One field of view of a urine filter membrane, 4× objective, 2028 × 1520 pixels.
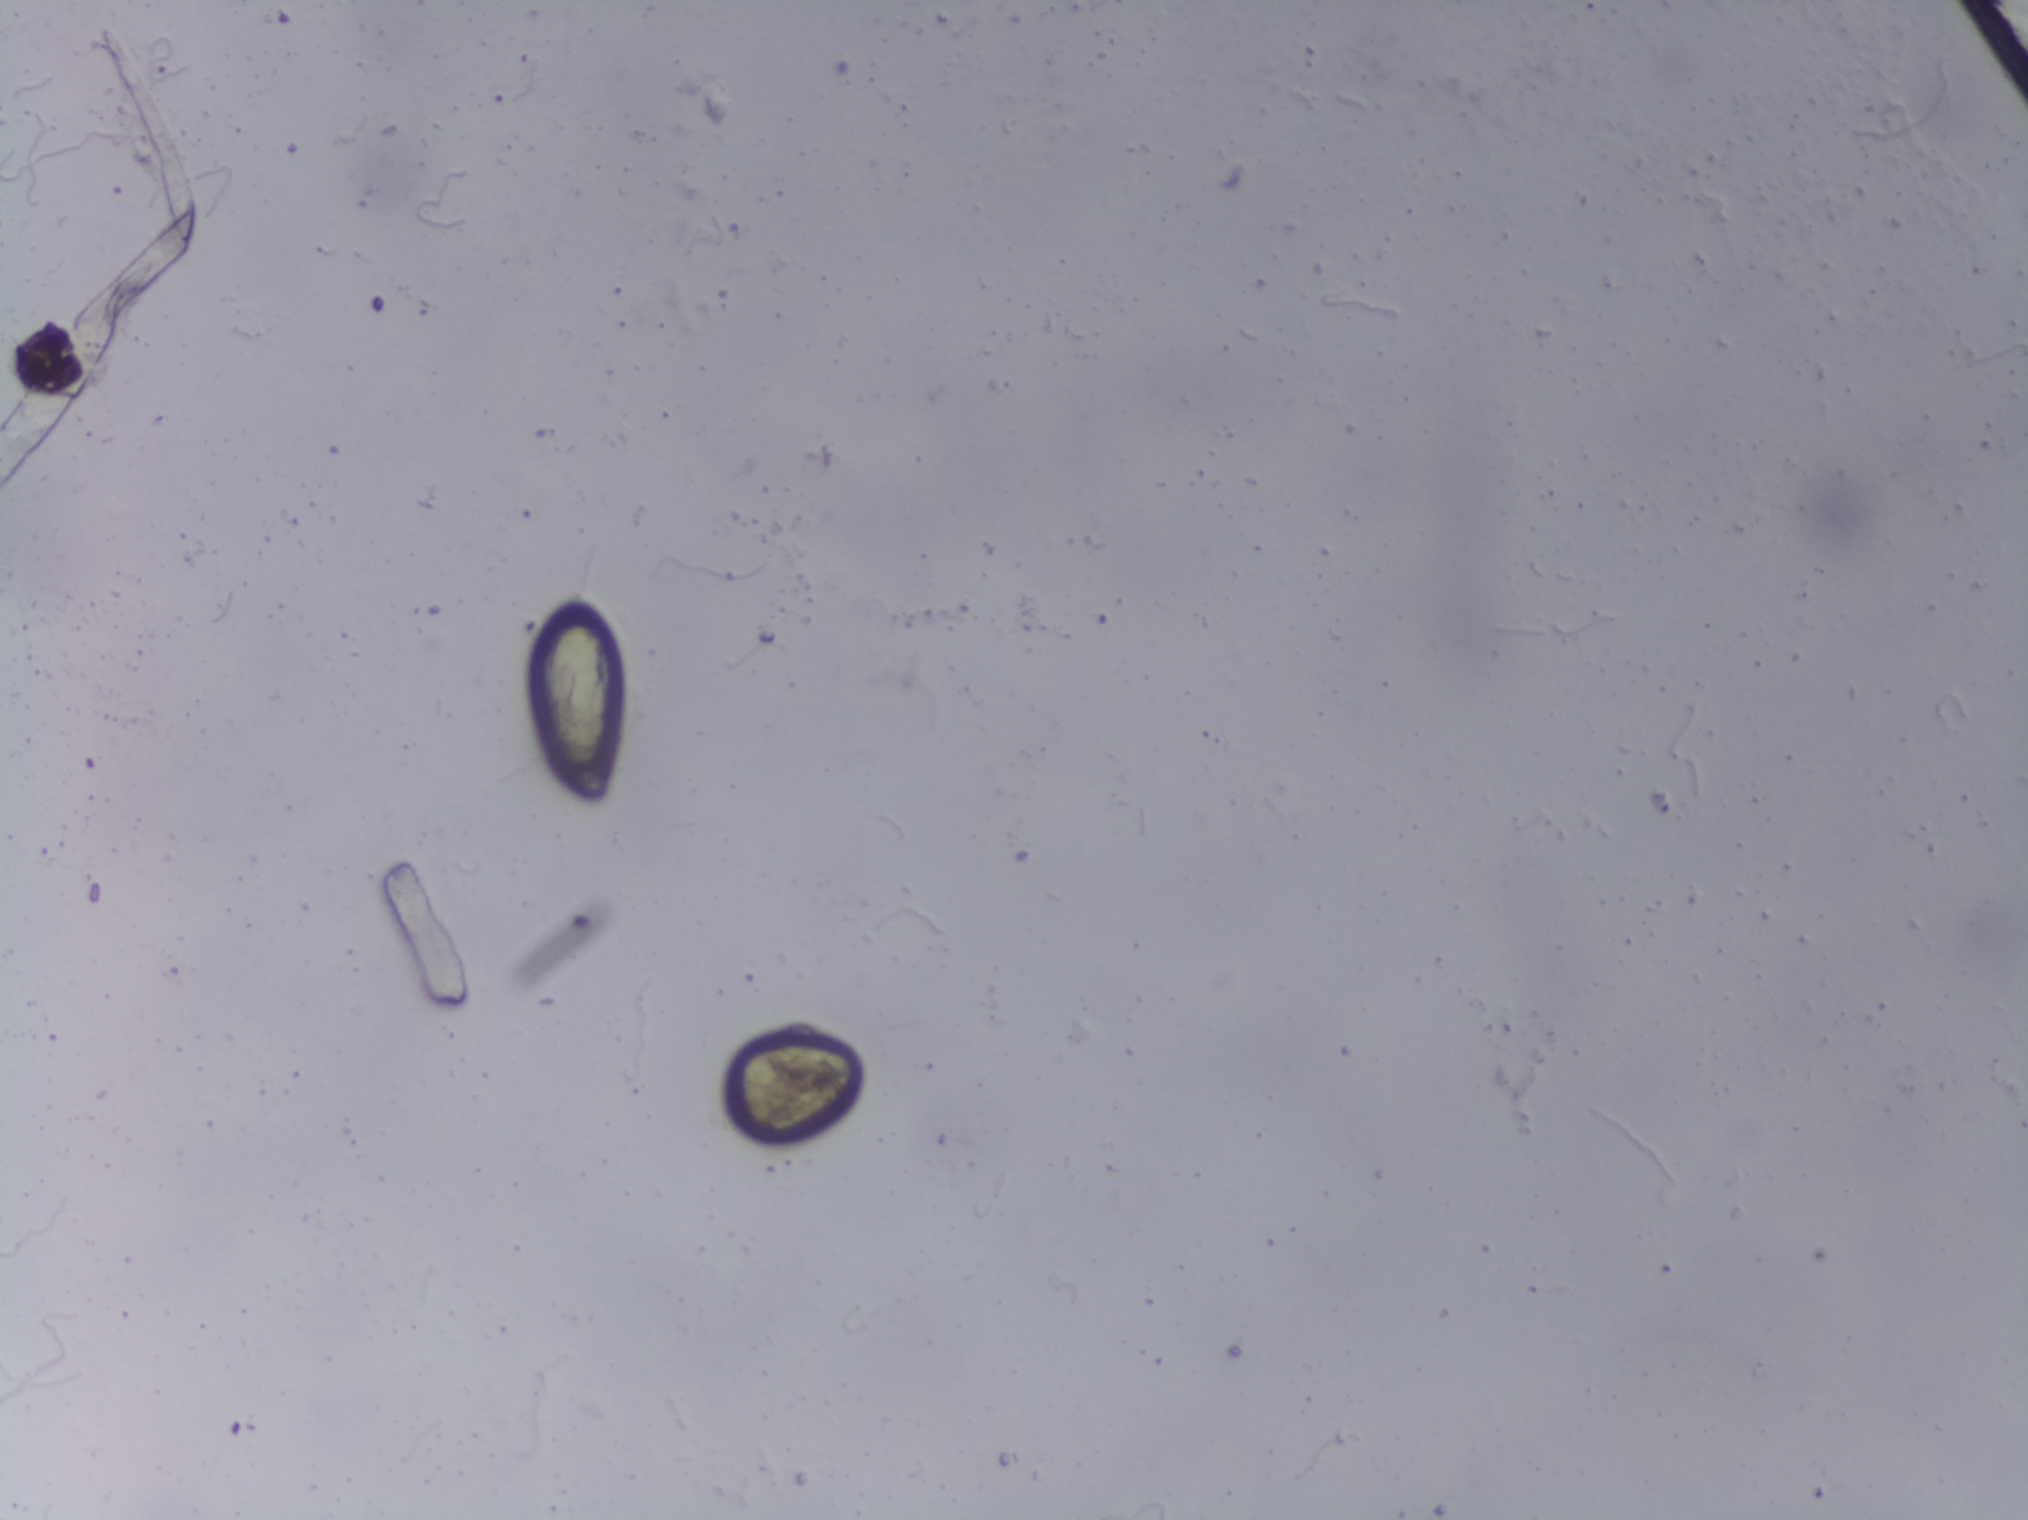
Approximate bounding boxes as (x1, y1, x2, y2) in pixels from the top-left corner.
The expert annotation outlines Schistosoma eggs at (533, 581, 621, 782). Marked pixels, not the box around them: about 0.4% of the image. An outlined area can hold more than one egg.